Photomicrograph of a urine filtration membrane, 4× objective. The field of view is about 1.5 mm × 1.1 mm.
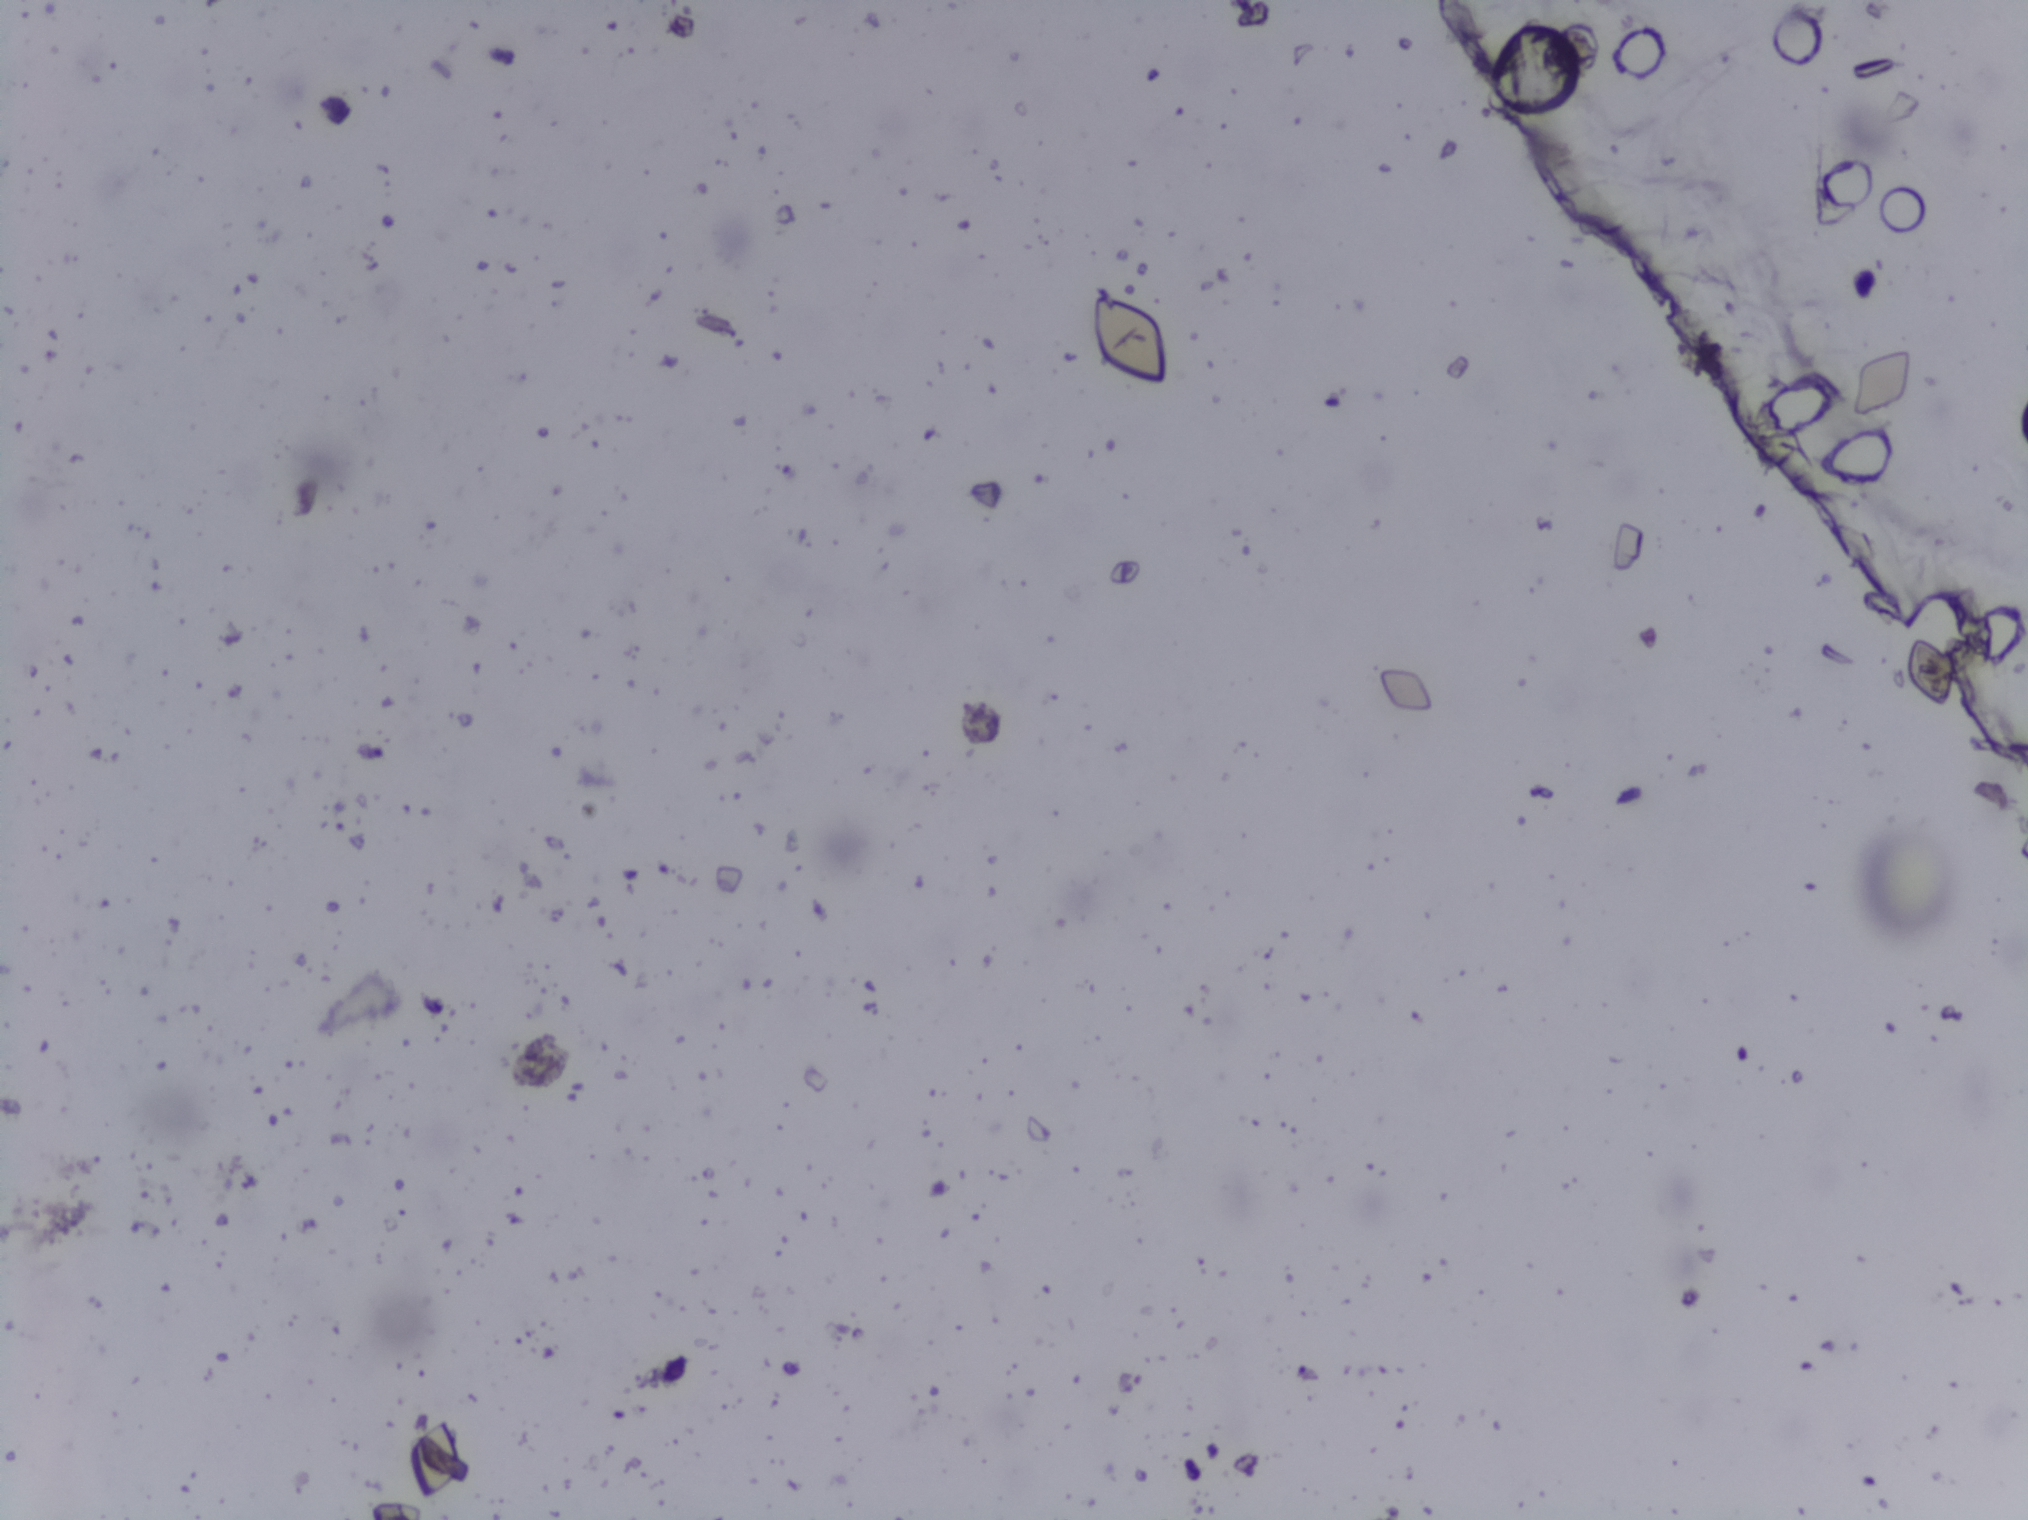
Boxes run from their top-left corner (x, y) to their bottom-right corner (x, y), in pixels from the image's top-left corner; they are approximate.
The expert annotation outlines no Schistosoma egg in this image.